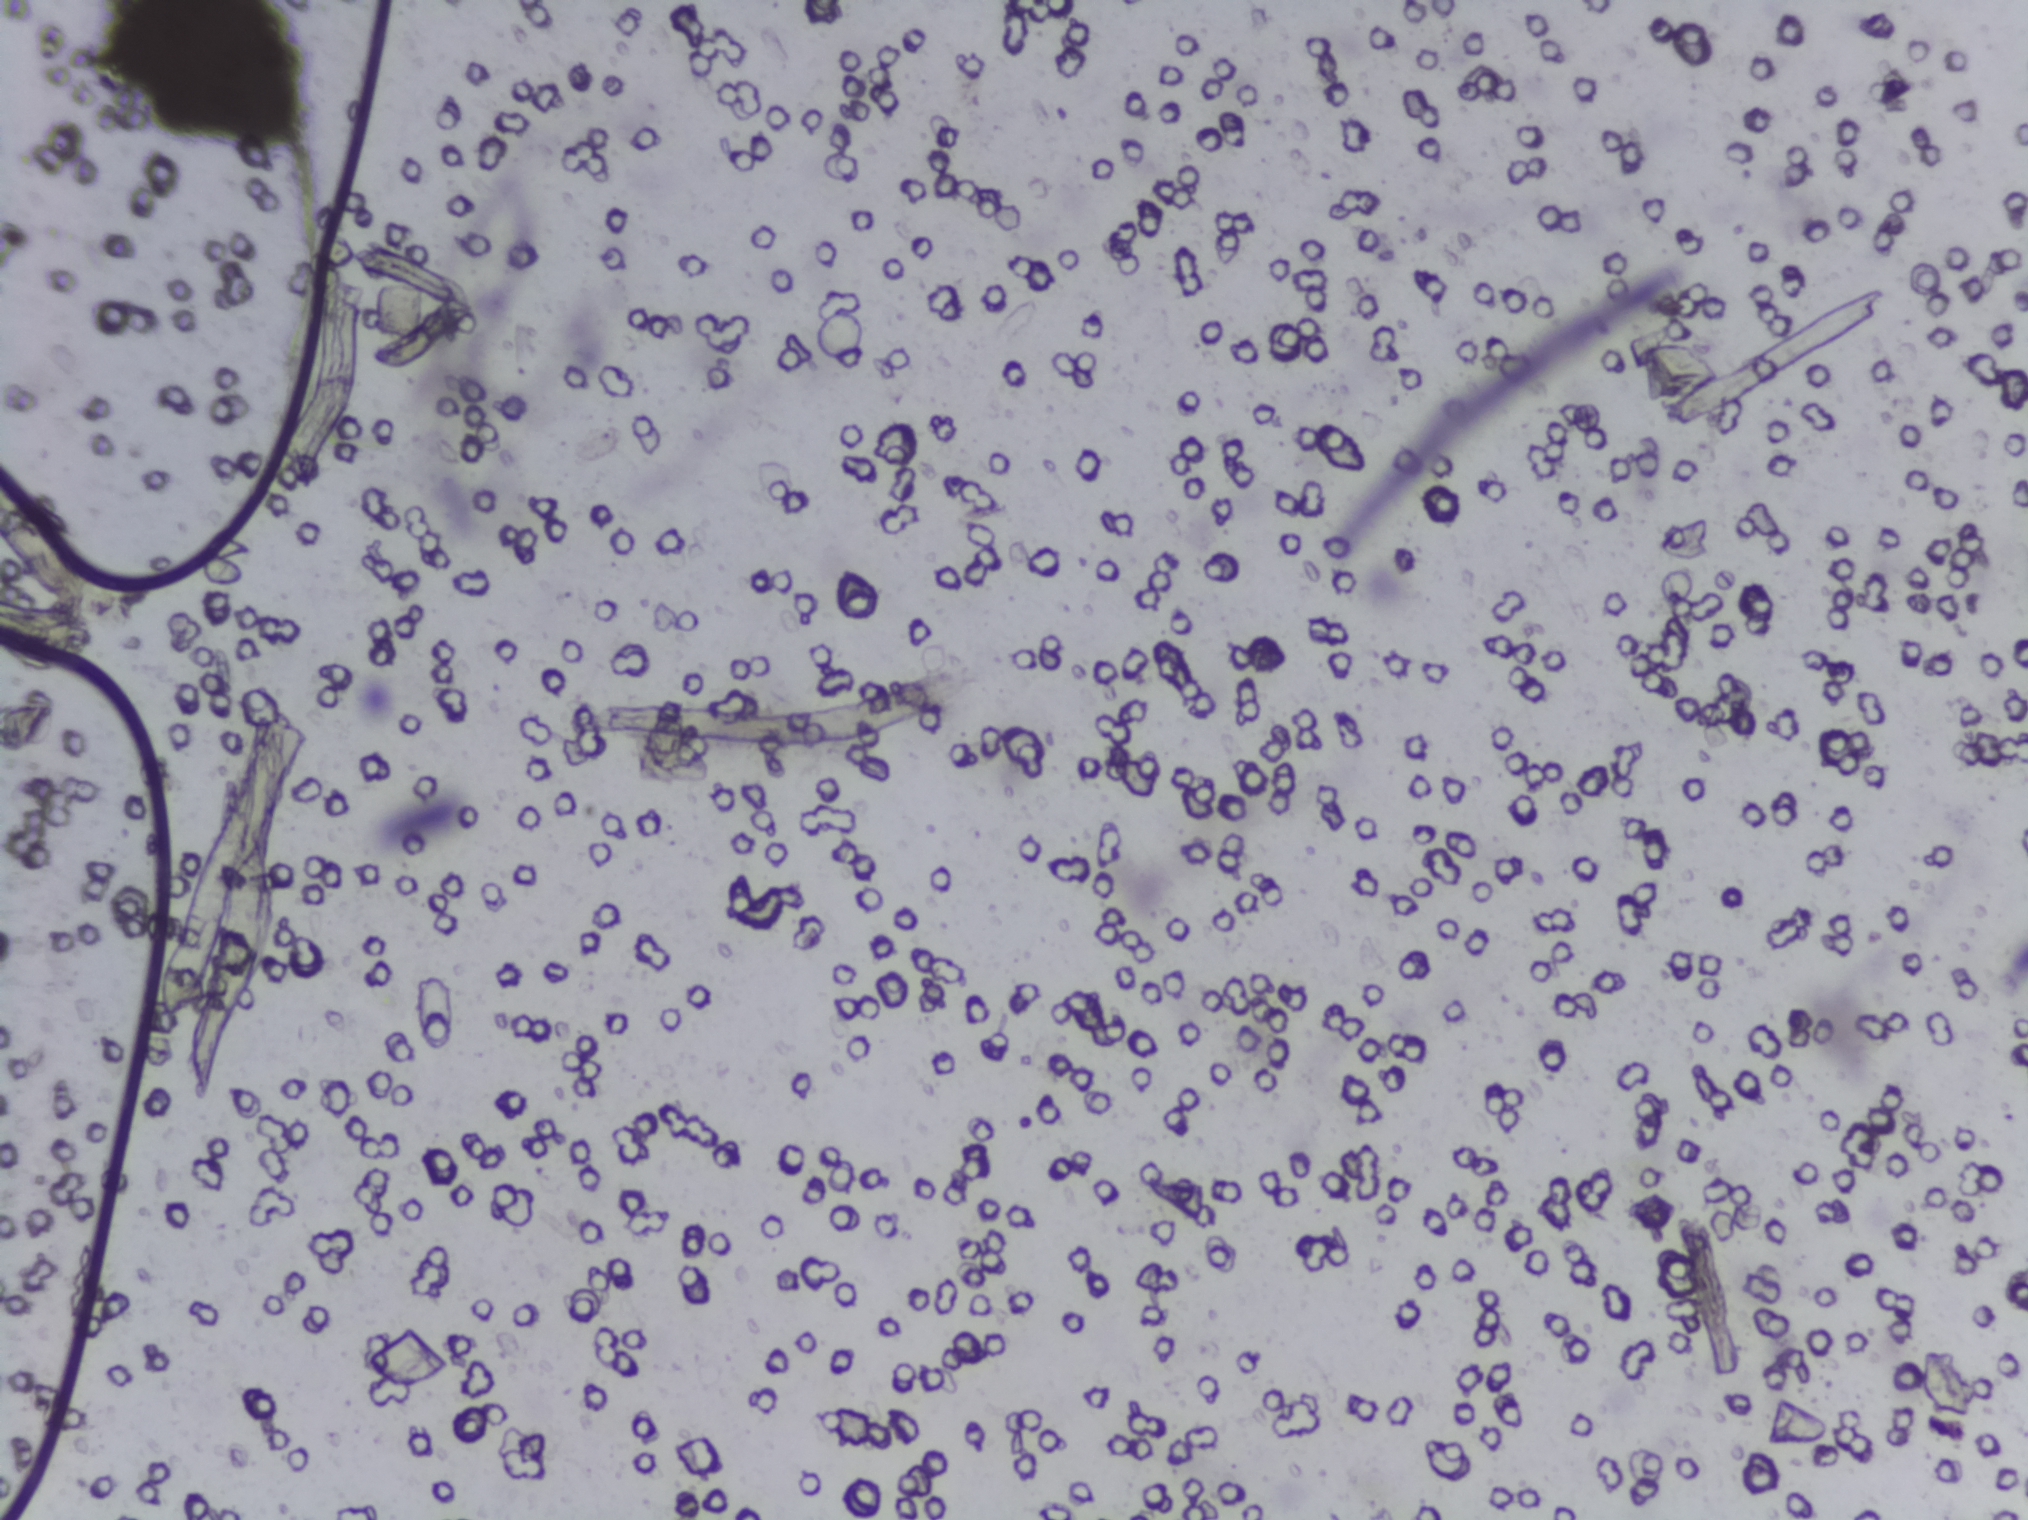
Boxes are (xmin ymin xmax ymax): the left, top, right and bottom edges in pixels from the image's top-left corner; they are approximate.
Schistosoma eggs: none outlined.
Photograph from an automated digital microscope: urine filter membrane, 4× objective.